One field of view of a urine filter membrane, 4× objective, 2028 × 1520 pixels.
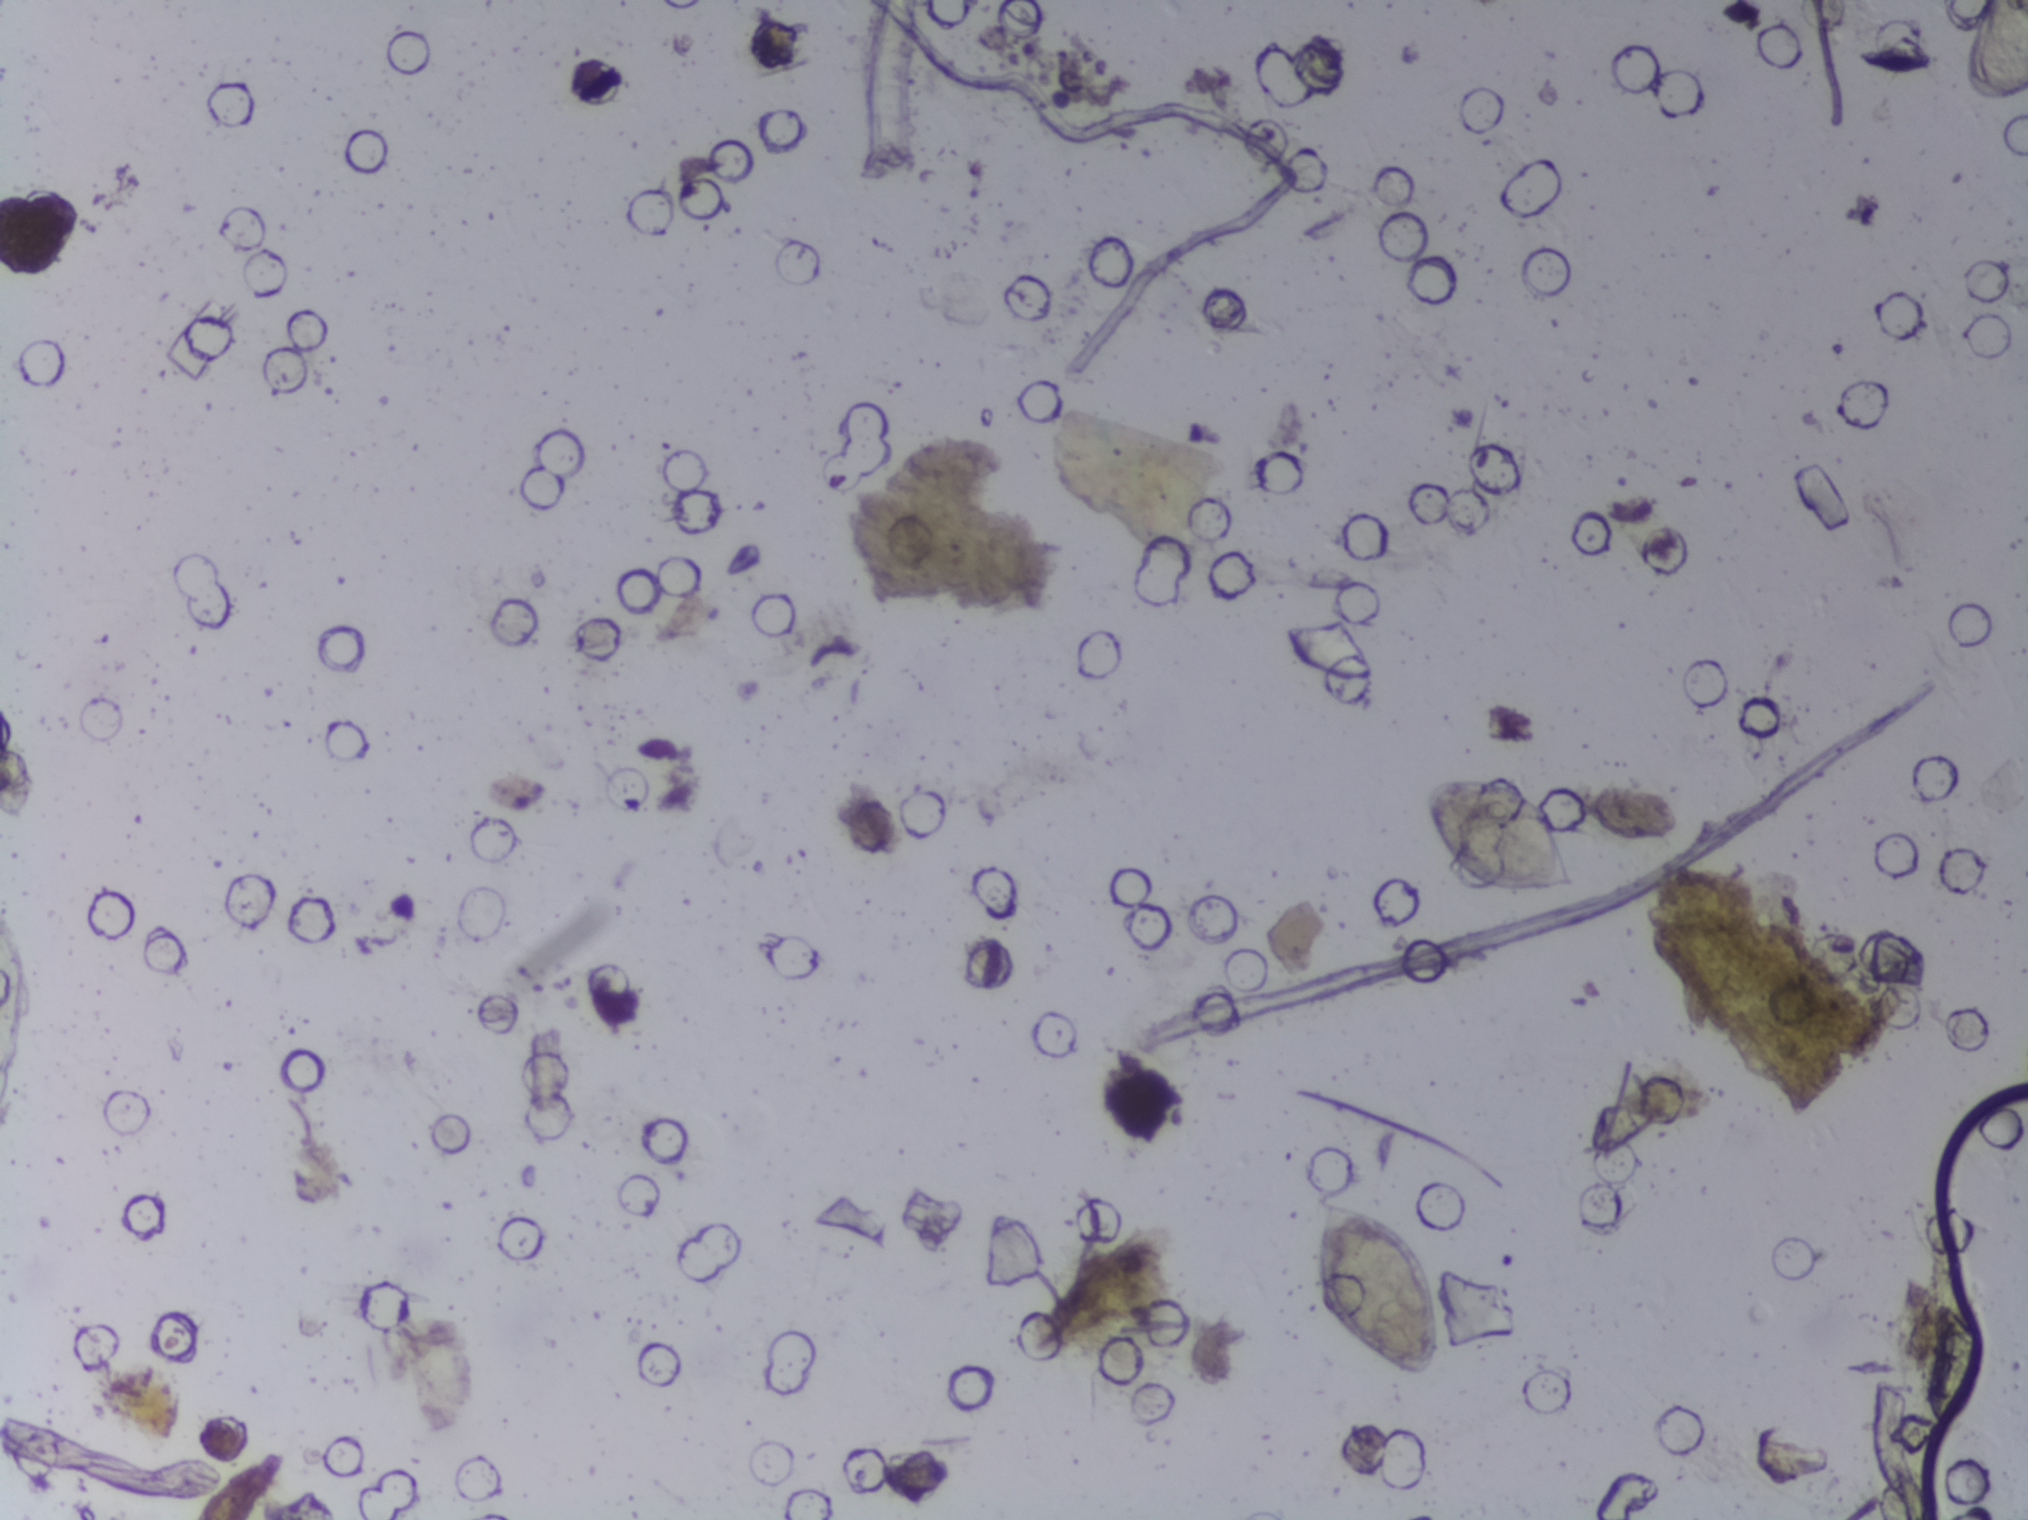
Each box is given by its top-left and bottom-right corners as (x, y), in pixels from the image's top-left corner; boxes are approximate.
Schistosoma eggs are outlined in the expert annotation at top-left (1308, 1188), bottom-right (1446, 1382); top-left (1420, 772), bottom-right (1582, 892); top-left (1967, 0), bottom-right (2027, 102) (reaching the top and right edges of the frame) (left to right). About 1.3% of the image's pixels are marked (the marked pixels themselves, not the boxes around them). A single outlined area may contain several eggs.